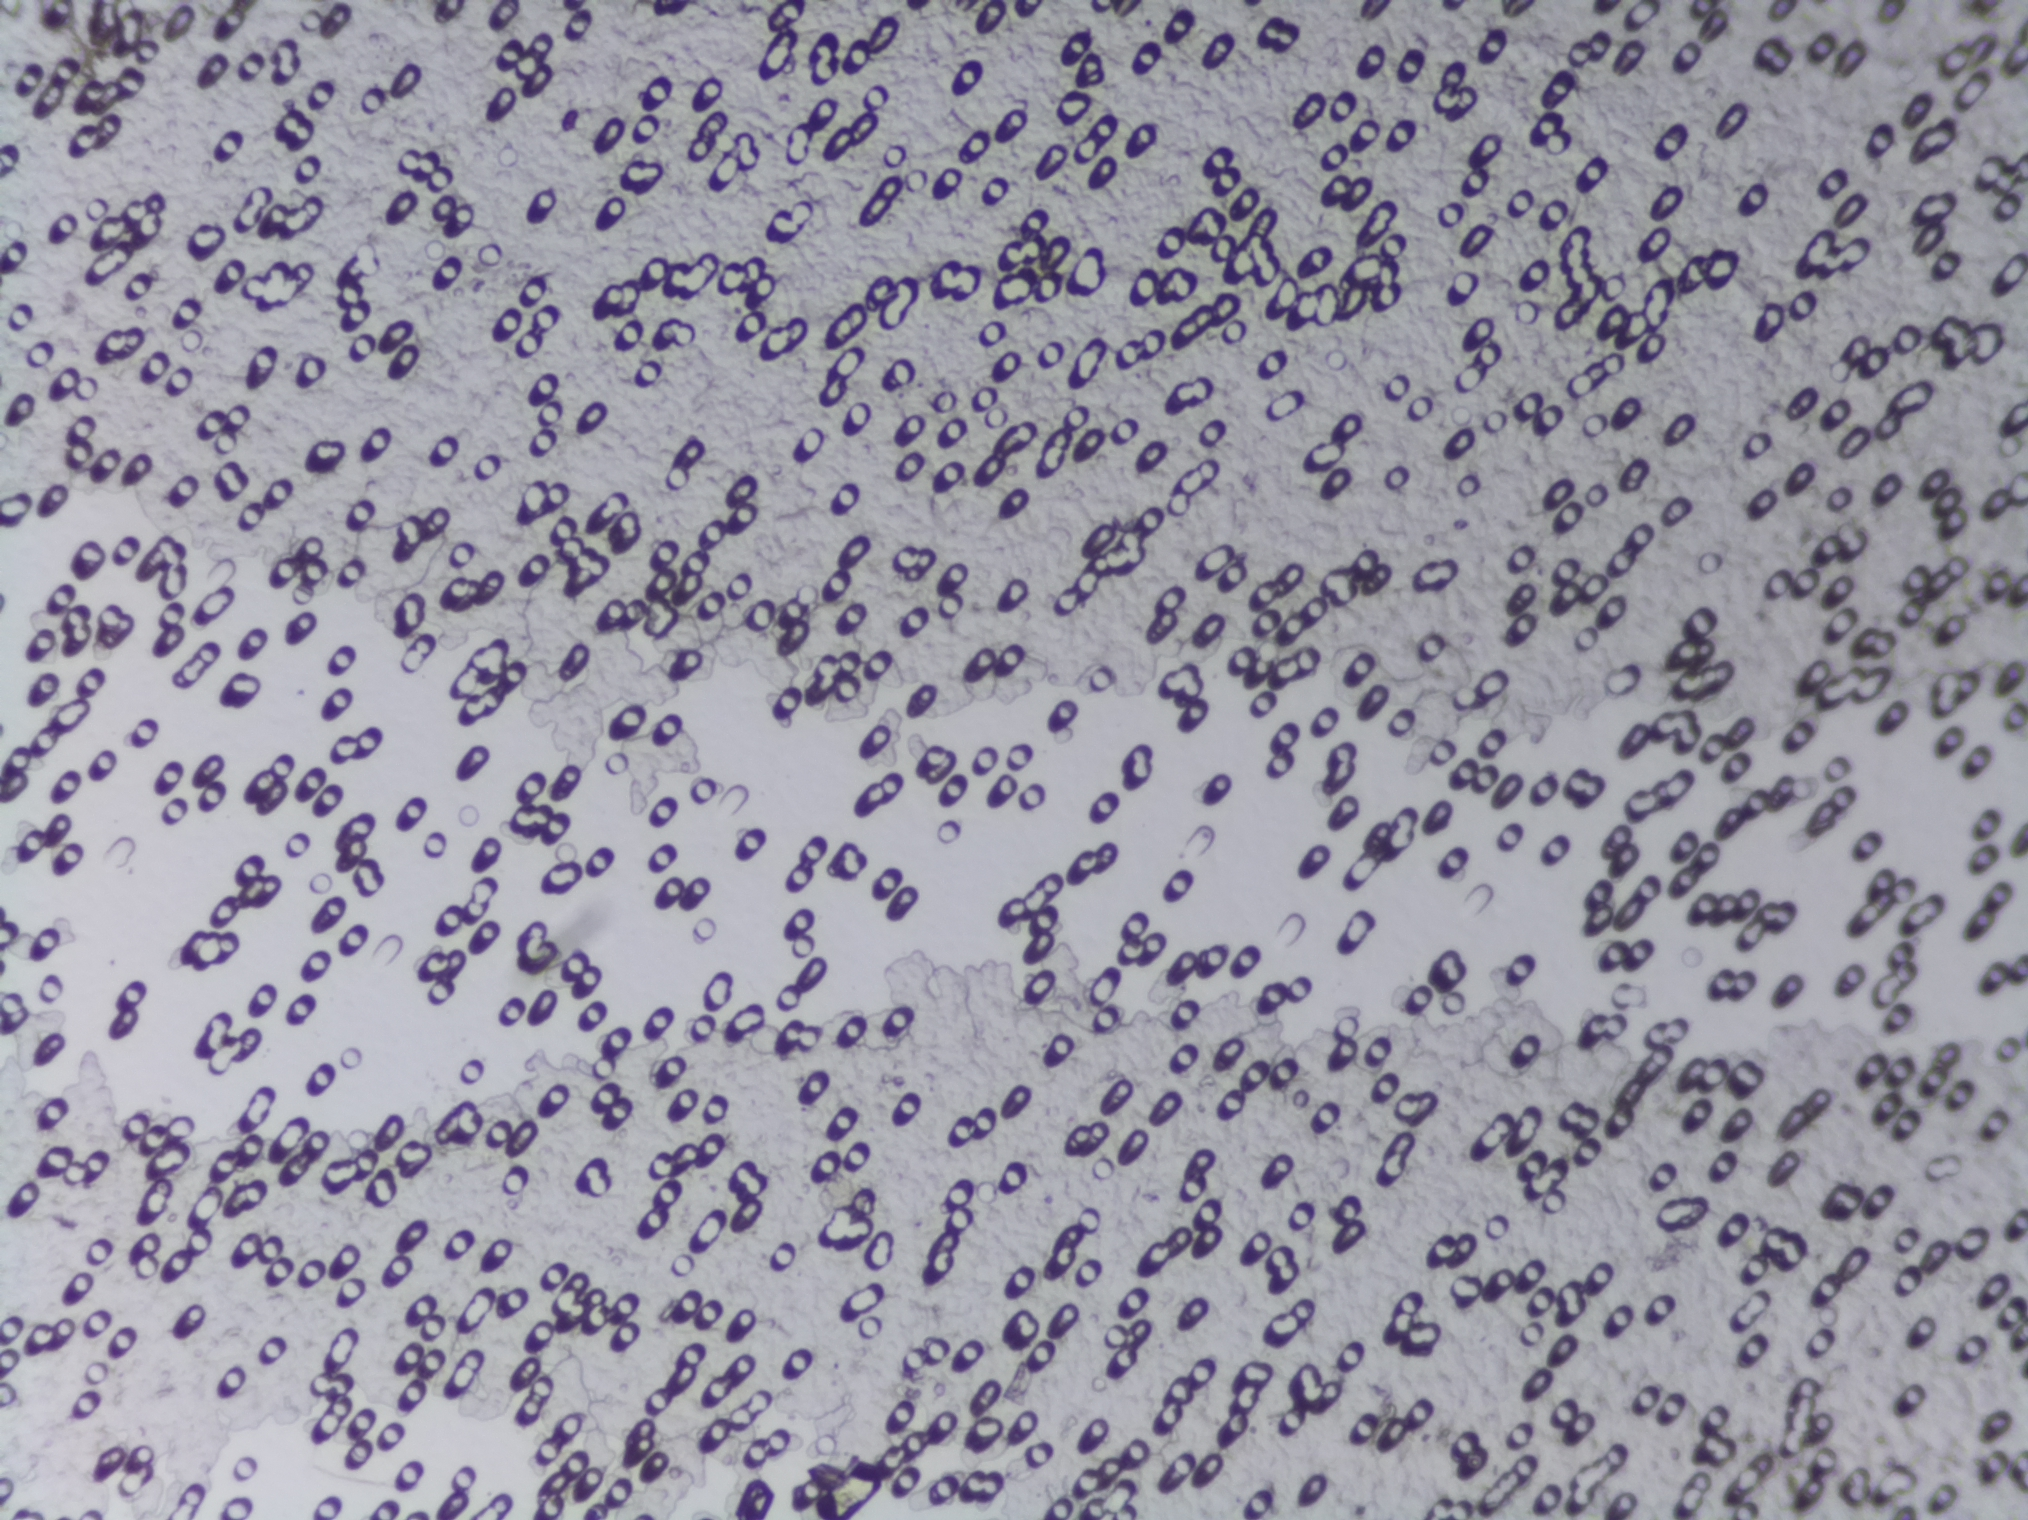
Urine filter membrane photographed through a 4× microscope objective.
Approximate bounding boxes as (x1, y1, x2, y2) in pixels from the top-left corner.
No Schistosoma egg is outlined in this image's expert annotation.